Photograph from an automated digital microscope: urine filter membrane, 4× objective.
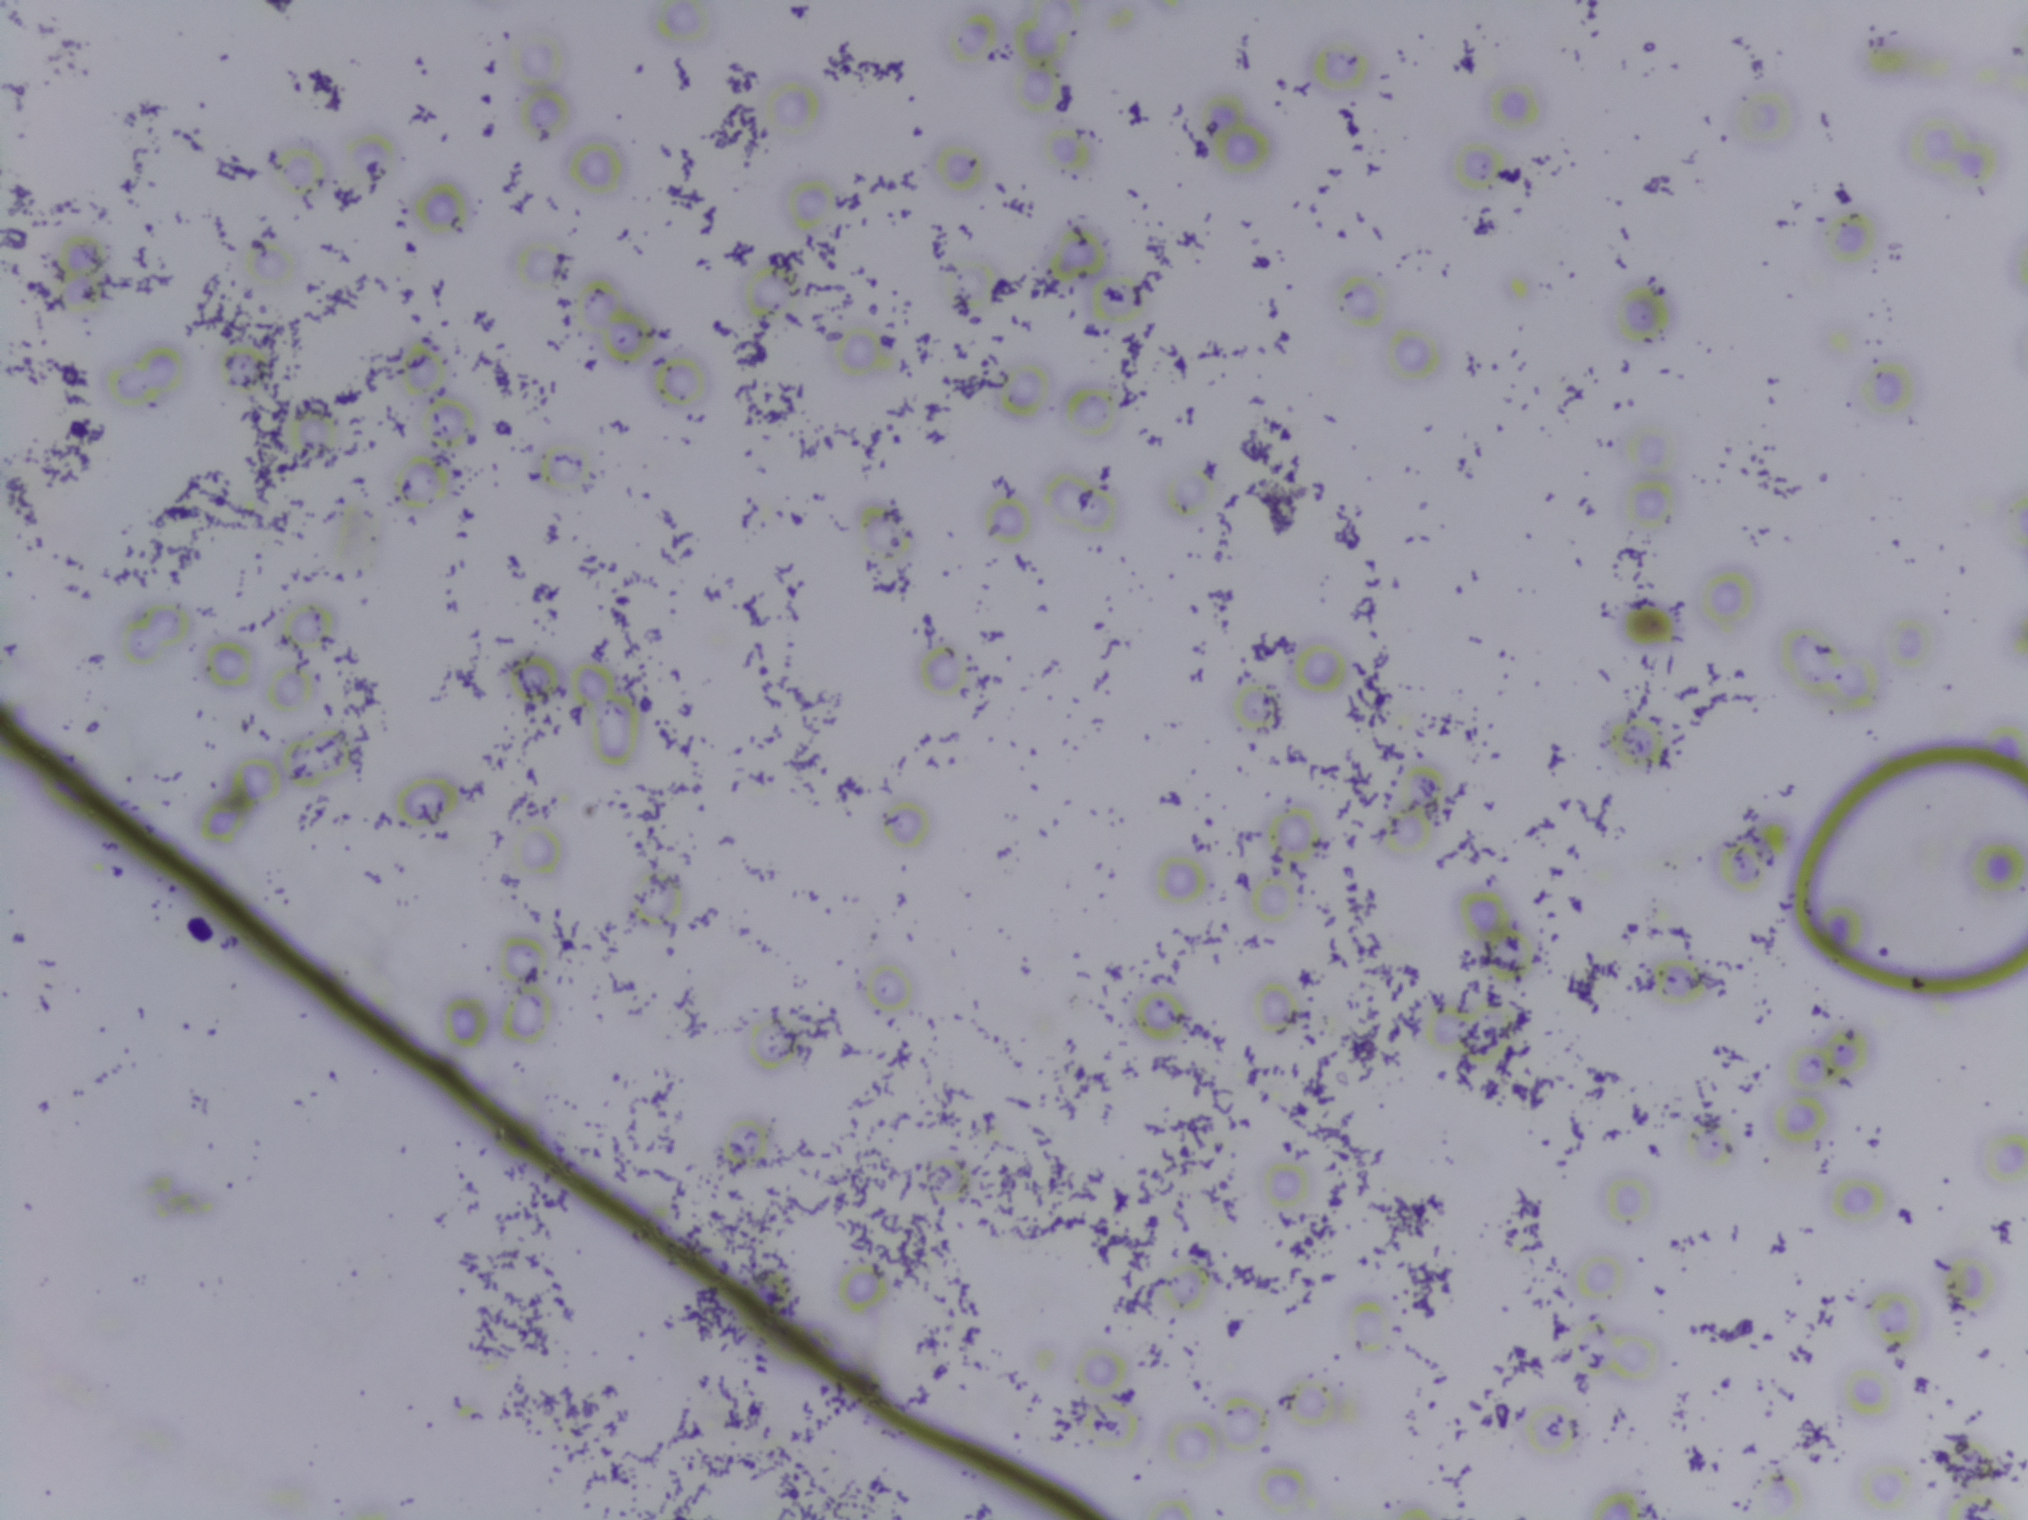
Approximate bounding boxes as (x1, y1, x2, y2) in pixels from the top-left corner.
No area of this image was outlined as a Schistosoma egg.